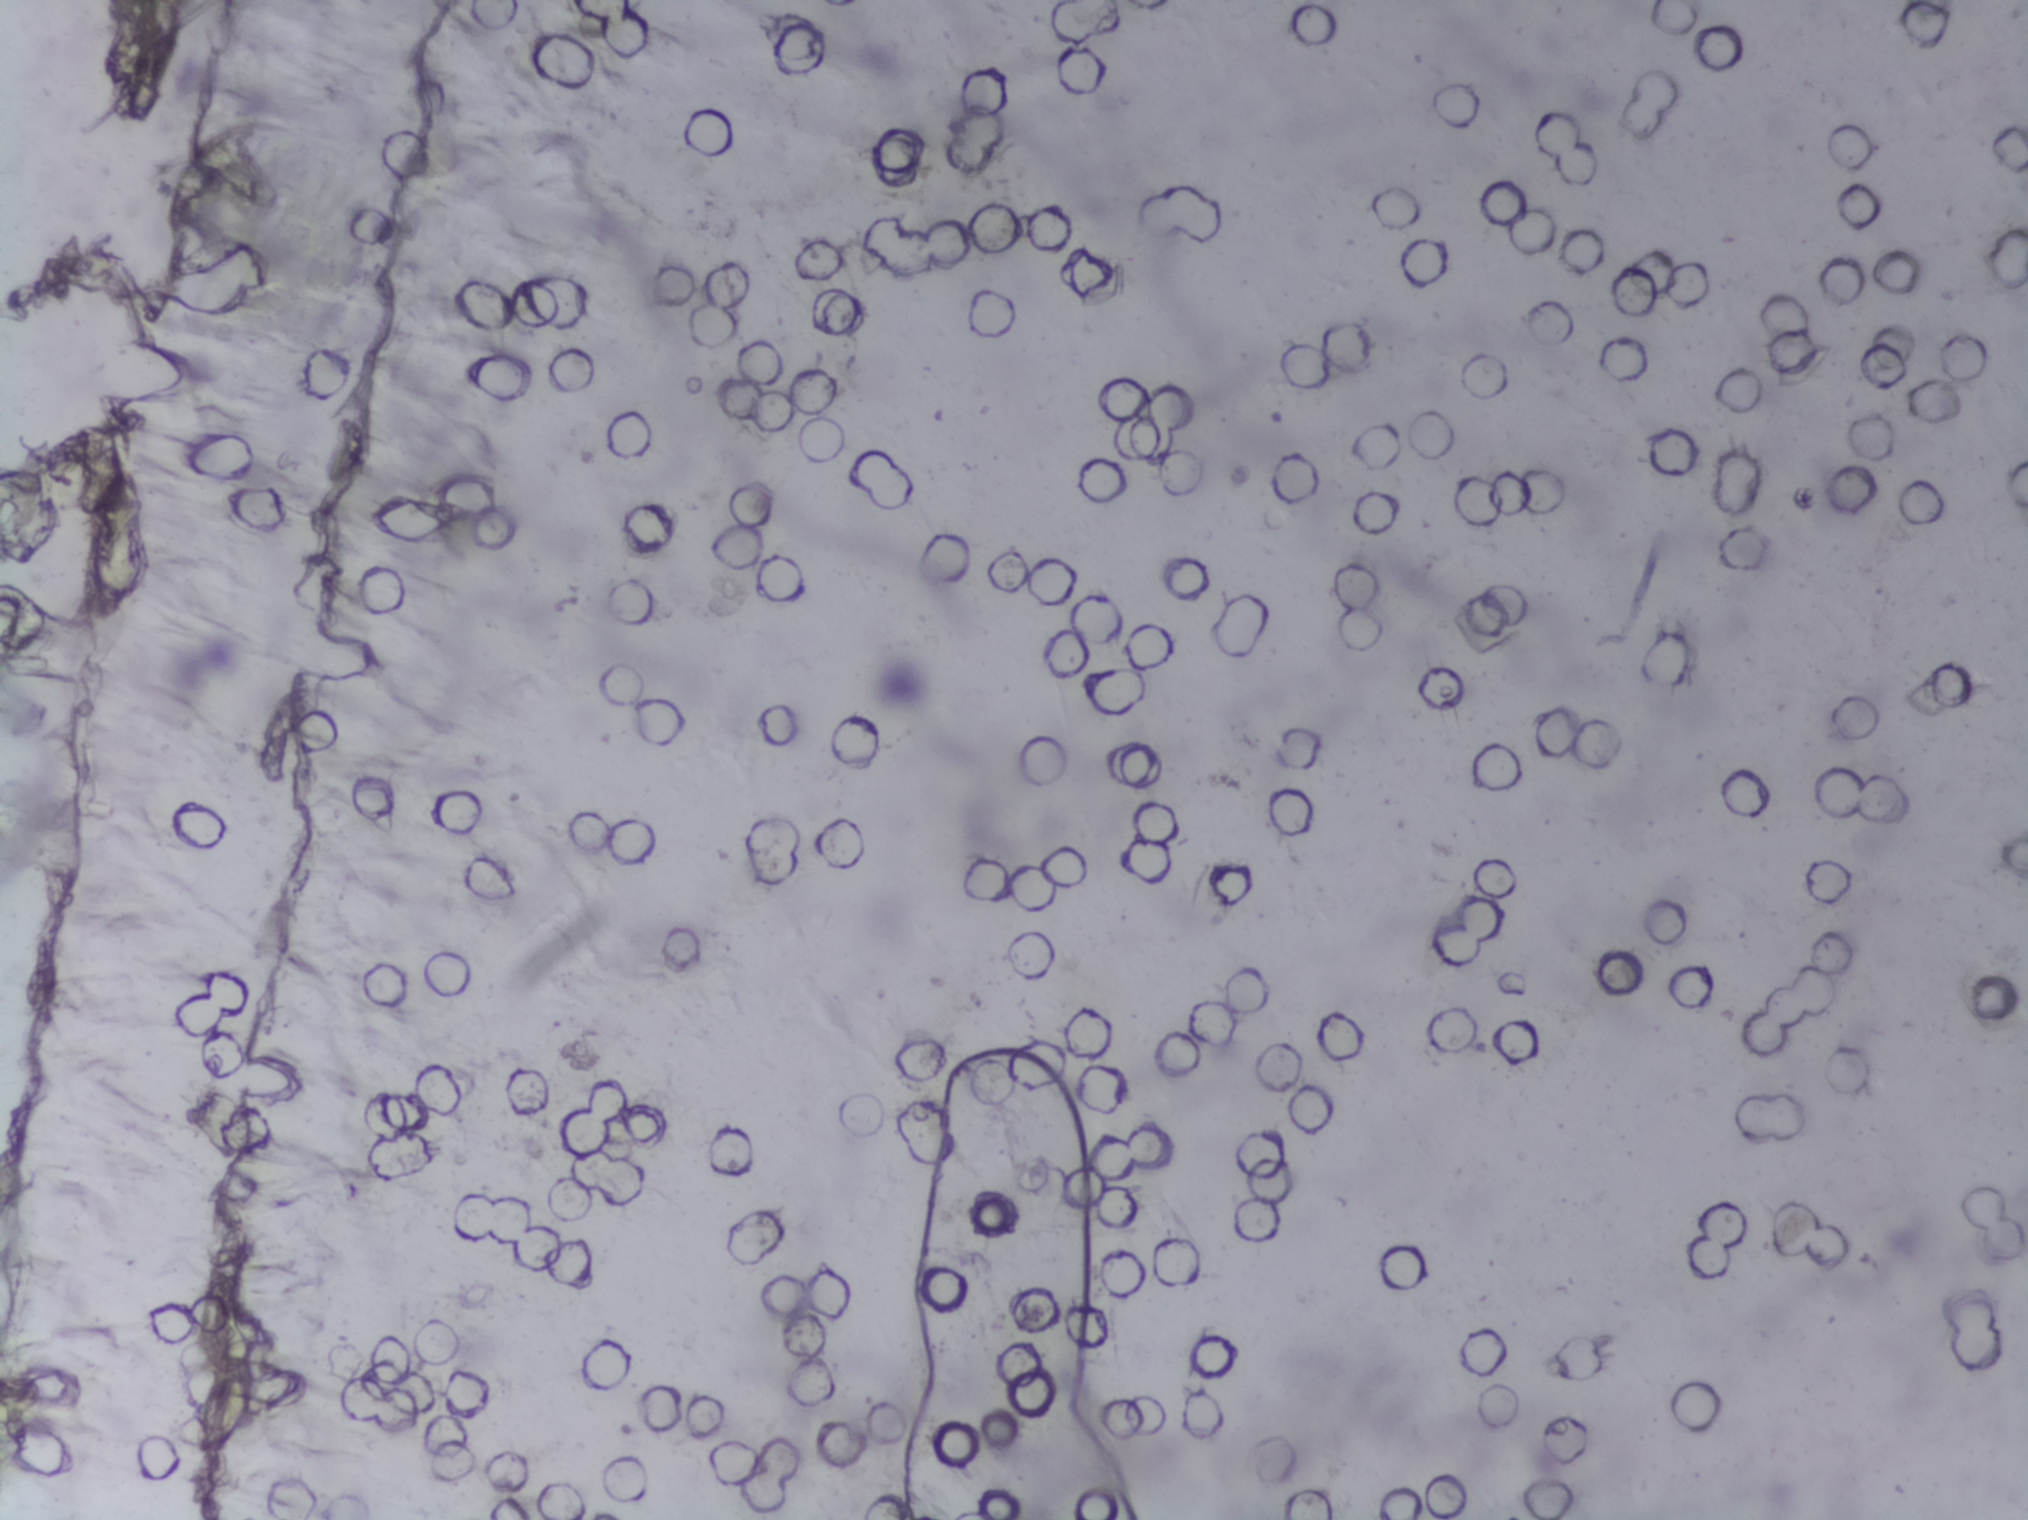
Urine filtration membrane under a 4× objective, photographed by an automated digital microscope.
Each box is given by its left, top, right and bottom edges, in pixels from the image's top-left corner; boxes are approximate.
The expert annotation outlines no Schistosoma egg in this image.